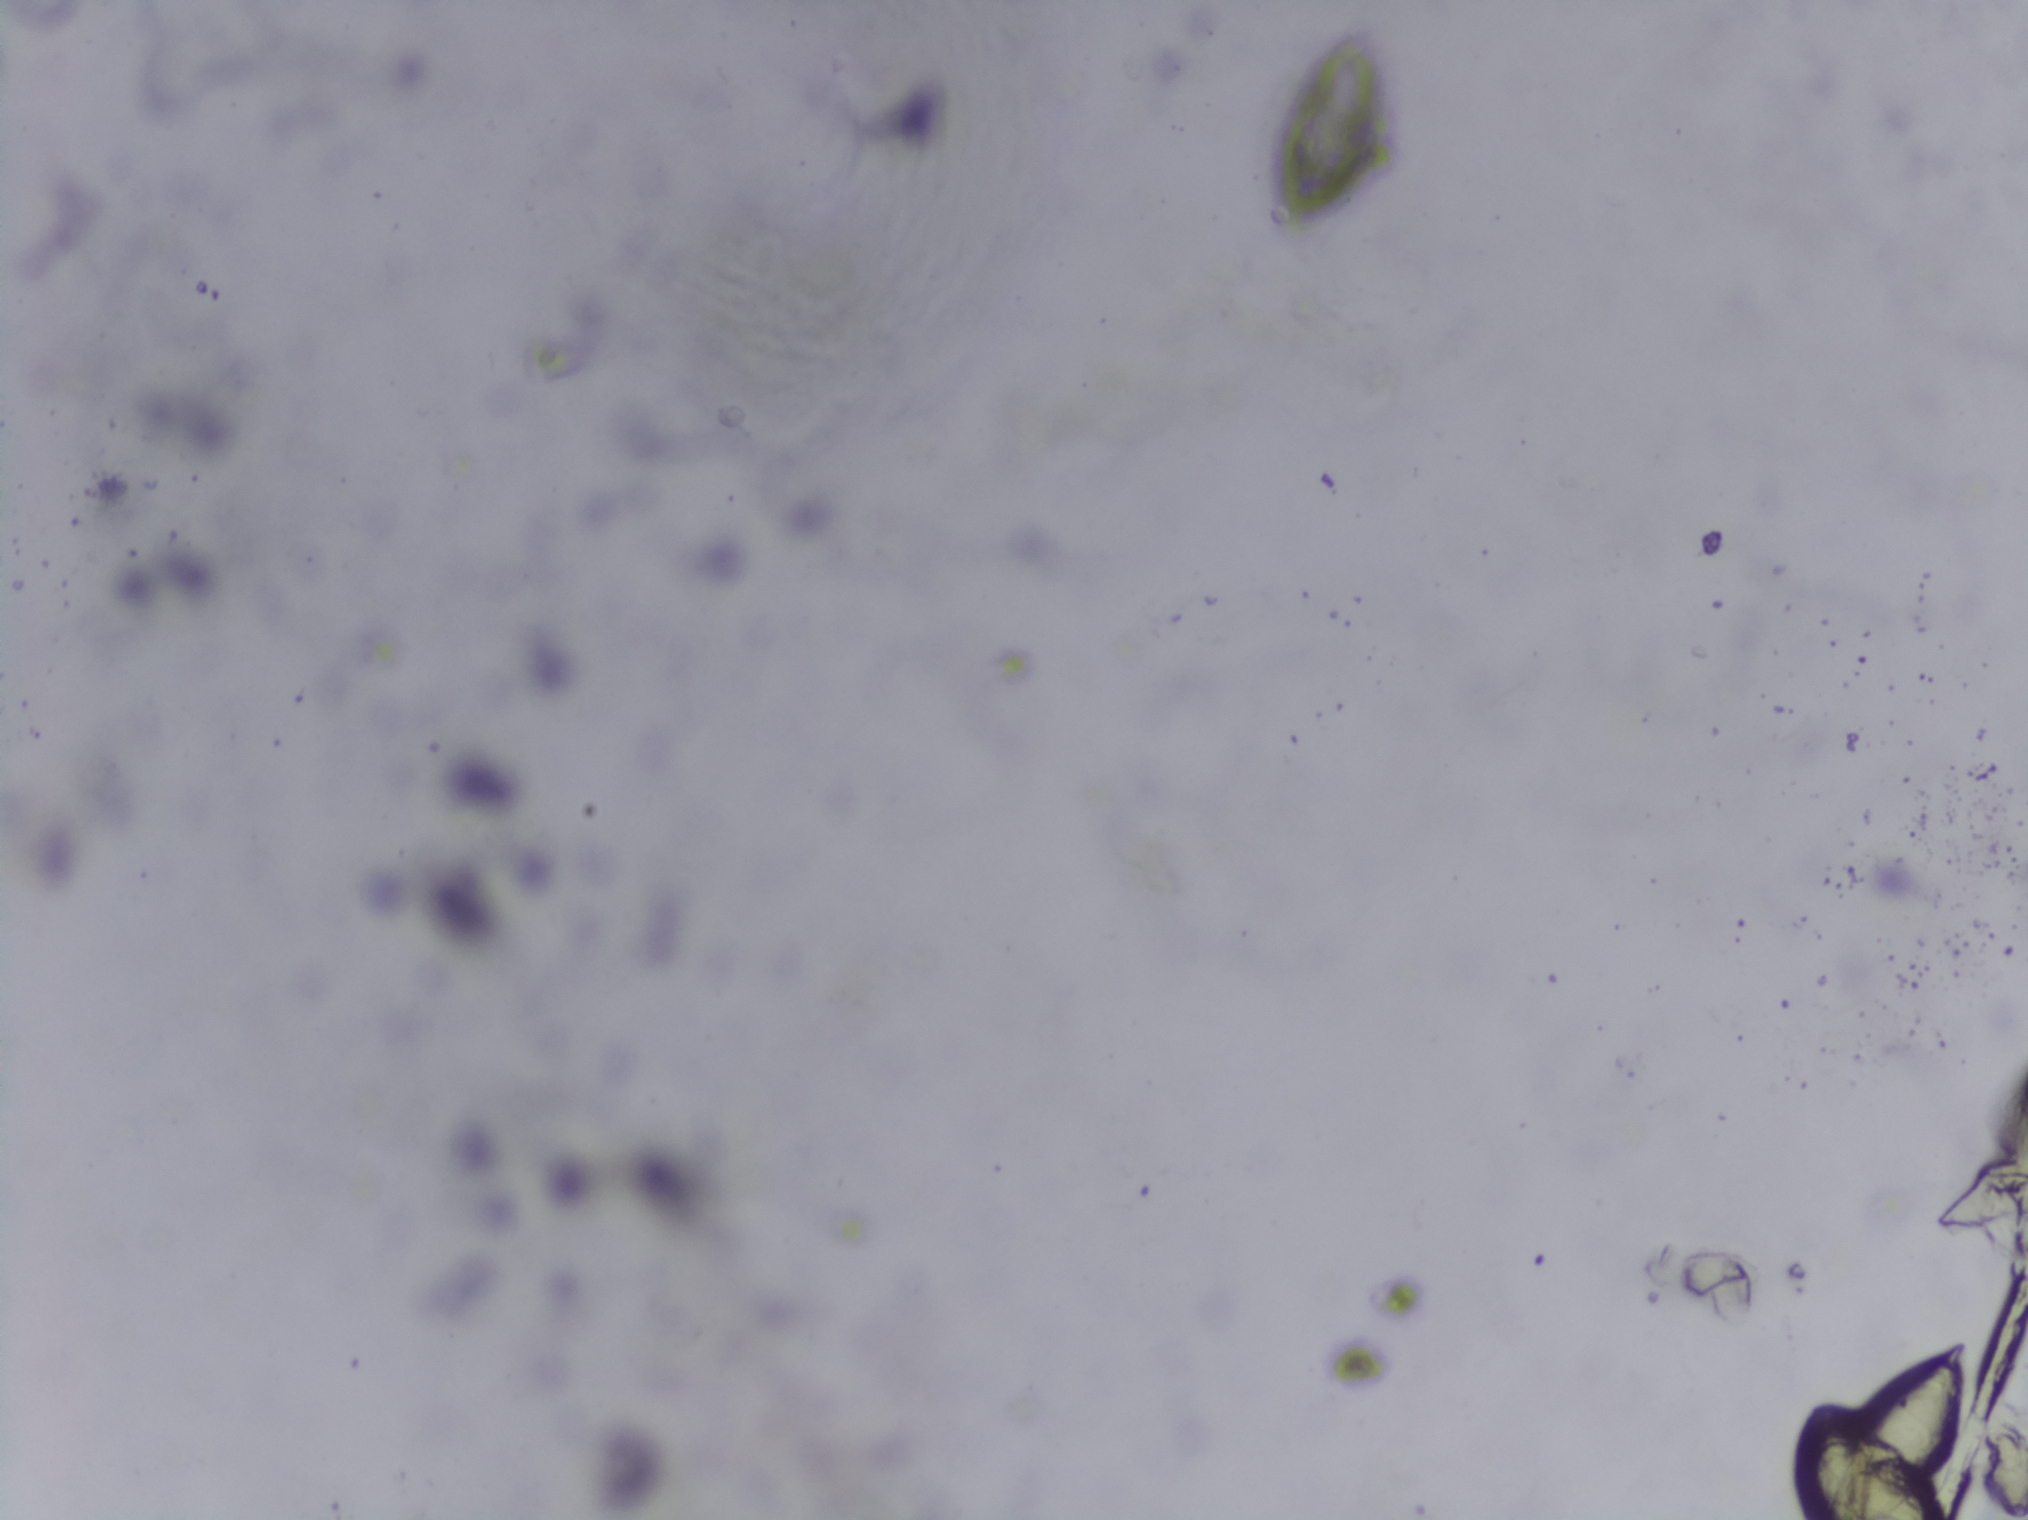
Microscope photograph (4× objective) of a membrane that a urine sample was filtered through.
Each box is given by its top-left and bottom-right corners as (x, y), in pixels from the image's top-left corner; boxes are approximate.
Outlined Schistosoma egg areas, left to right:
1. top-left (1262, 18), bottom-right (1409, 241)
2. top-left (1784, 1335), bottom-right (1968, 1519) (reaching the bottom edge of the frame)
About 1.5% of the image's pixels are marked (the marked pixels themselves, not the boxes around them). Eggs that touch can end up inside the same outlined area. Any one outlined egg may, rarely, be S. mansoni rather than S. haematobium.